Microscope photograph (4× objective) of a membrane that a urine sample was filtered through.
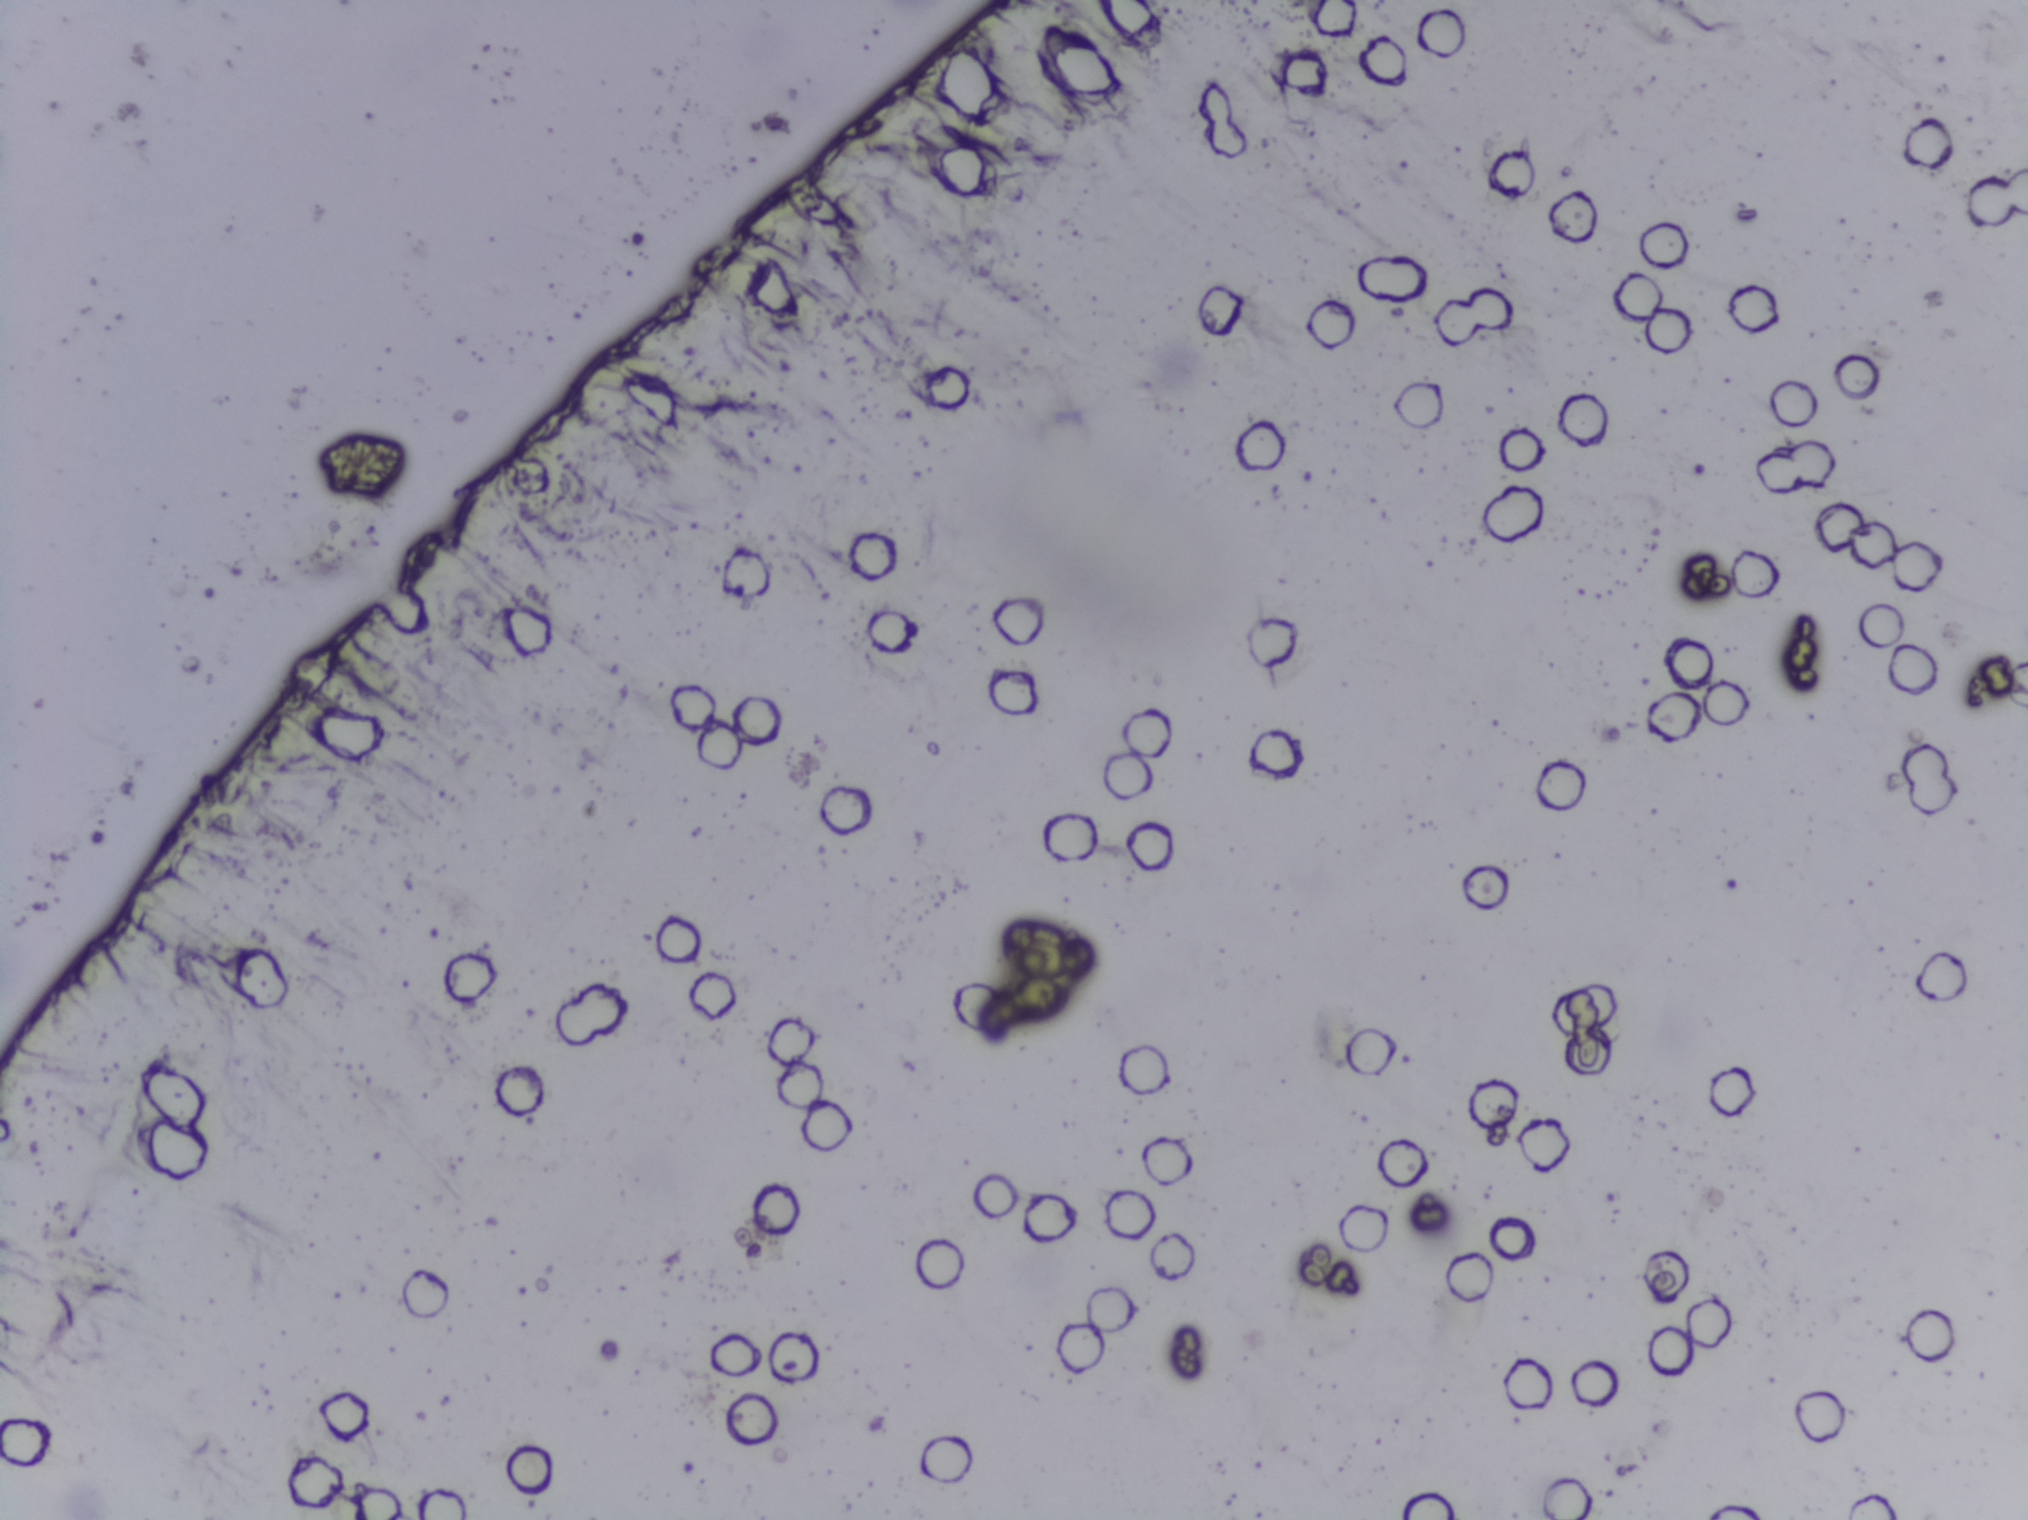
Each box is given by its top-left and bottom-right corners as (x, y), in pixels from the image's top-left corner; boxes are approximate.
Schistosoma eggs: none outlined.